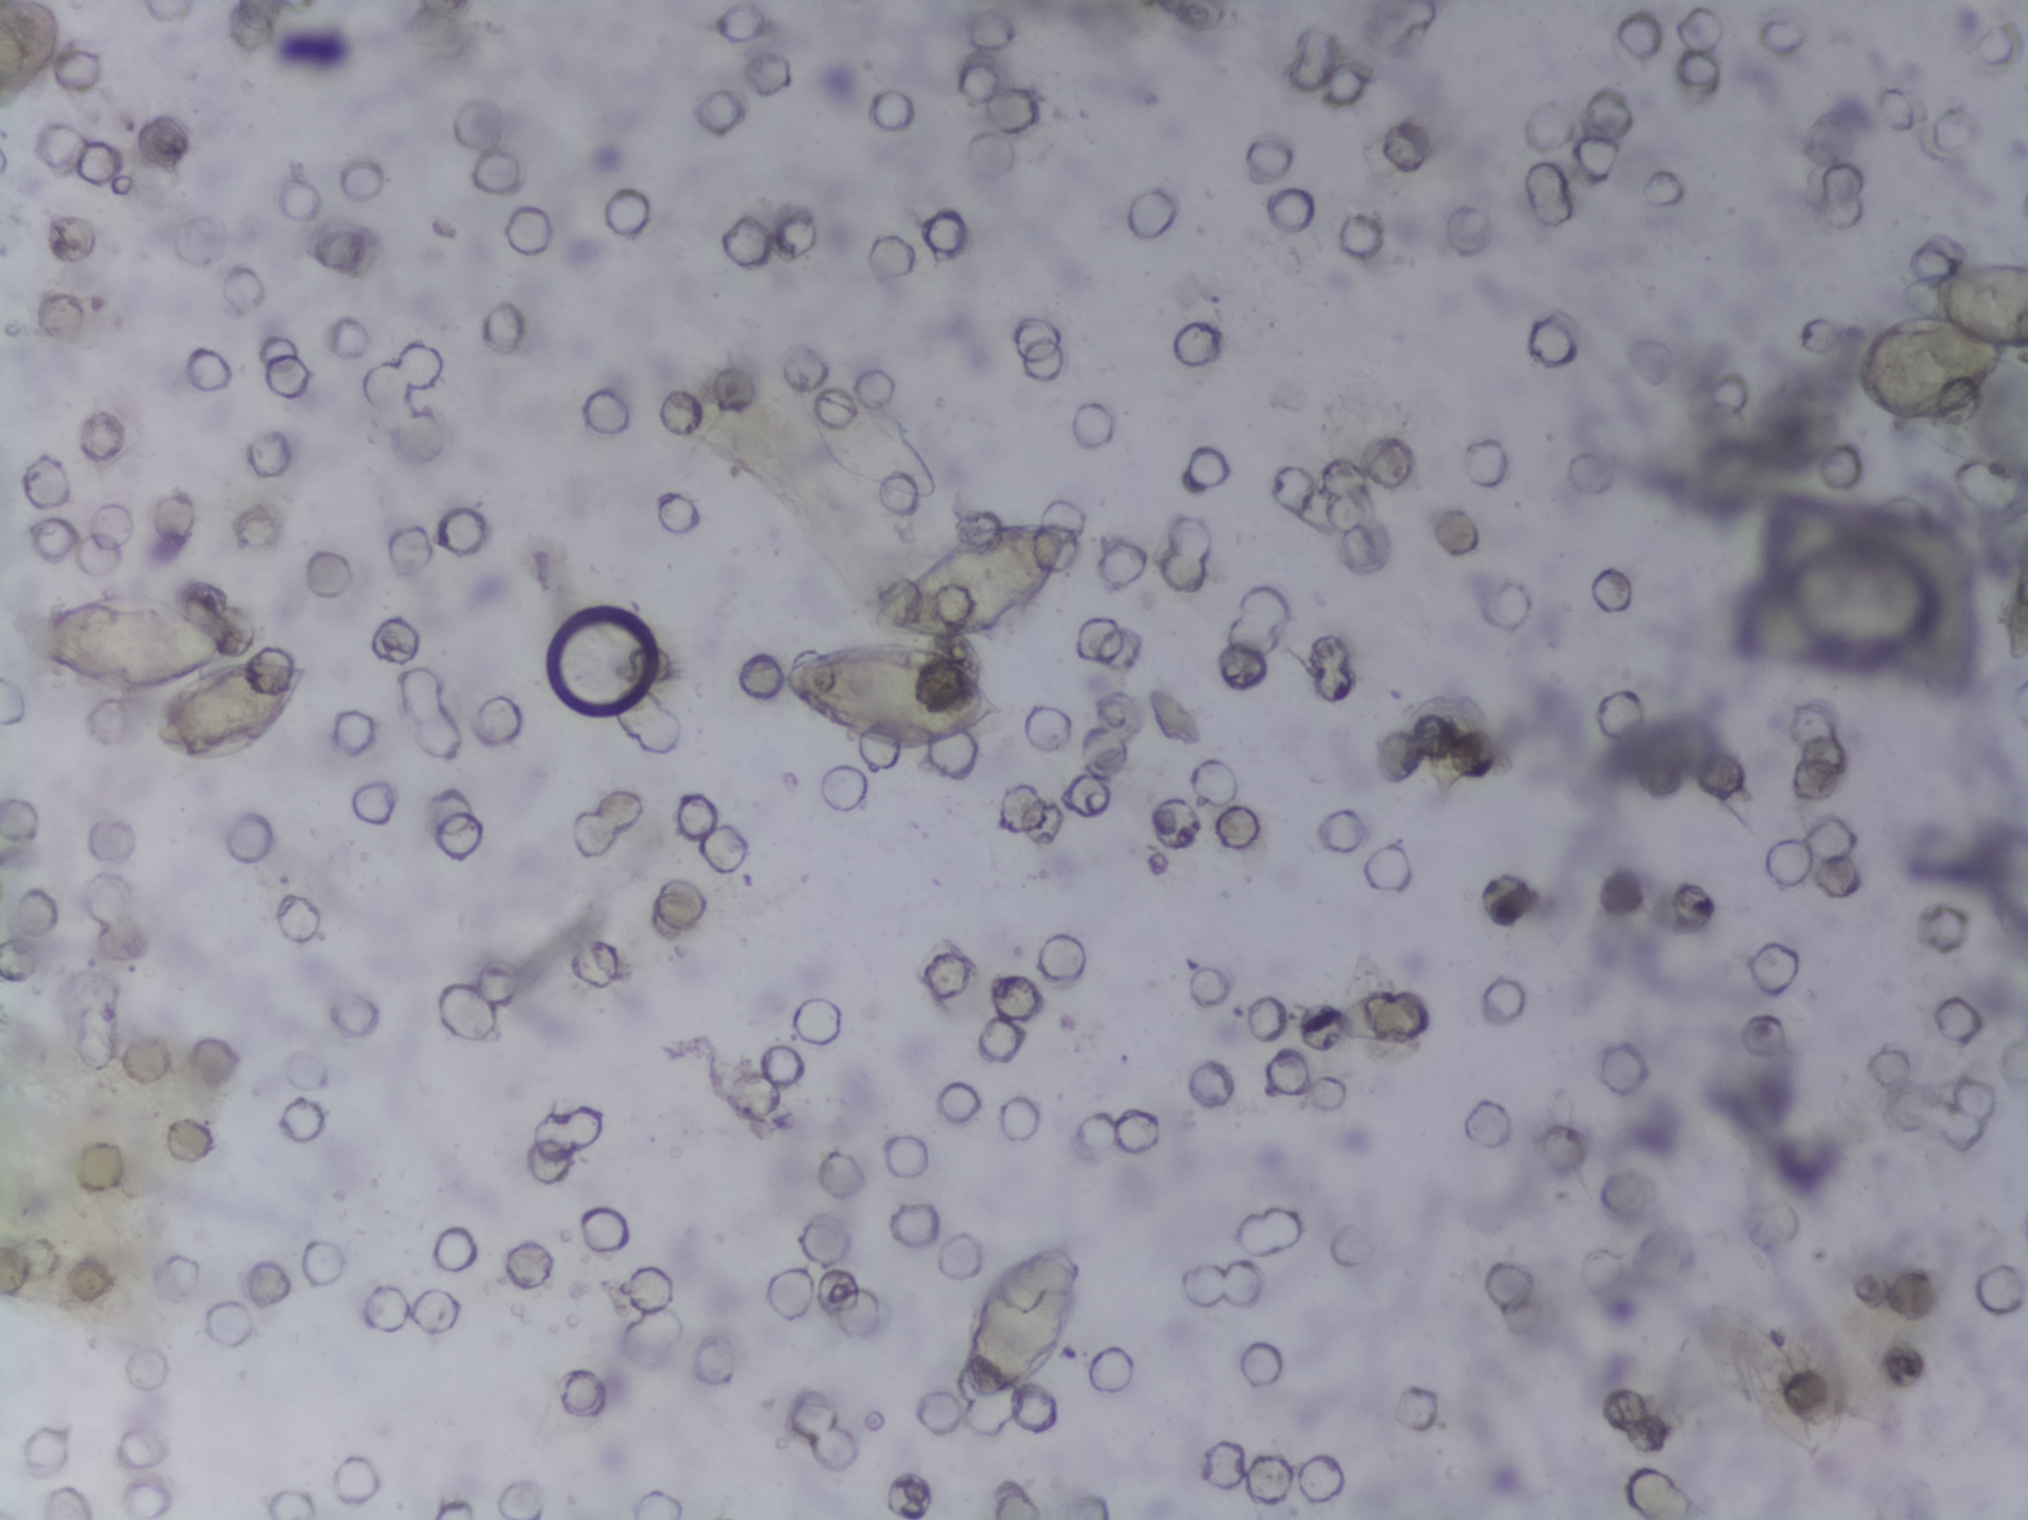
Photograph from an automated digital microscope: urine filter membrane, 4× objective. Field of view: about 1.5 mm wide and 1.1 mm high.
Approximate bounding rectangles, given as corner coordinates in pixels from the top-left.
Schistosoma eggs, outlined areas: (x1=11, y1=584, x2=313, y2=764); (x1=772, y1=514, x2=1083, y2=763); (x1=961, y1=1237, x2=1082, y2=1408); (x1=1849, y1=262, x2=2027, y2=426) (reaching the right edge of the frame). Eggs that touch can end up inside the same outlined area.